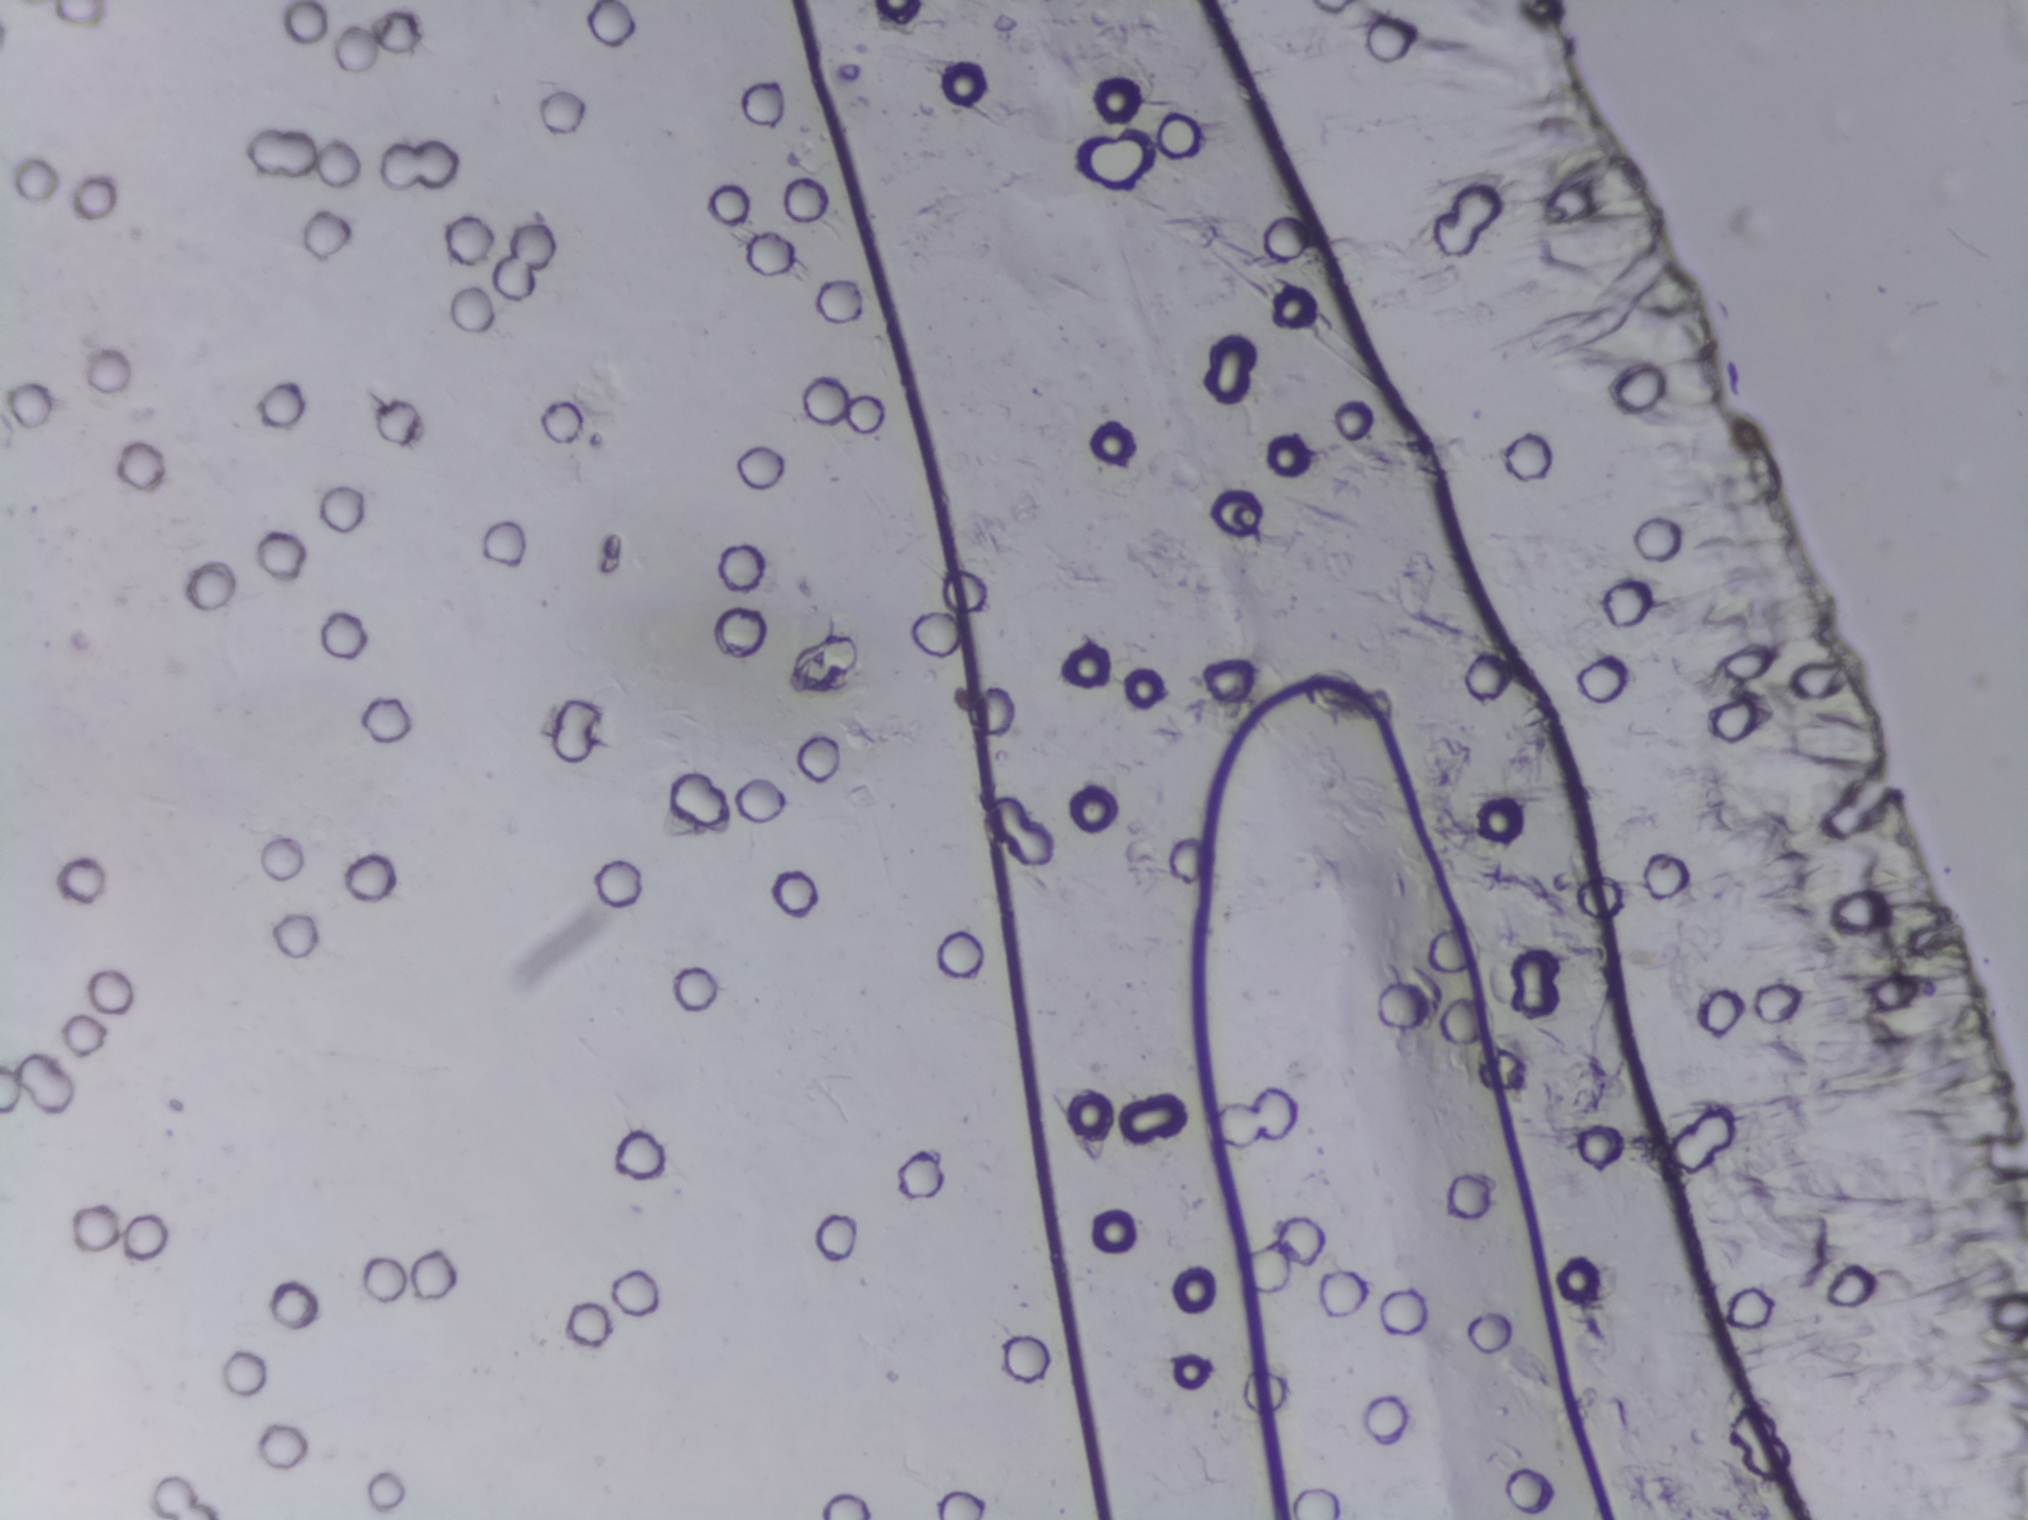
One field of view of a urine filter membrane, 4× objective, 2028 × 1520 pixels.
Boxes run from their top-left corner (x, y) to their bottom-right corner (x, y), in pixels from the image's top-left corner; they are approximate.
No area of this image was outlined as a Schistosoma egg.